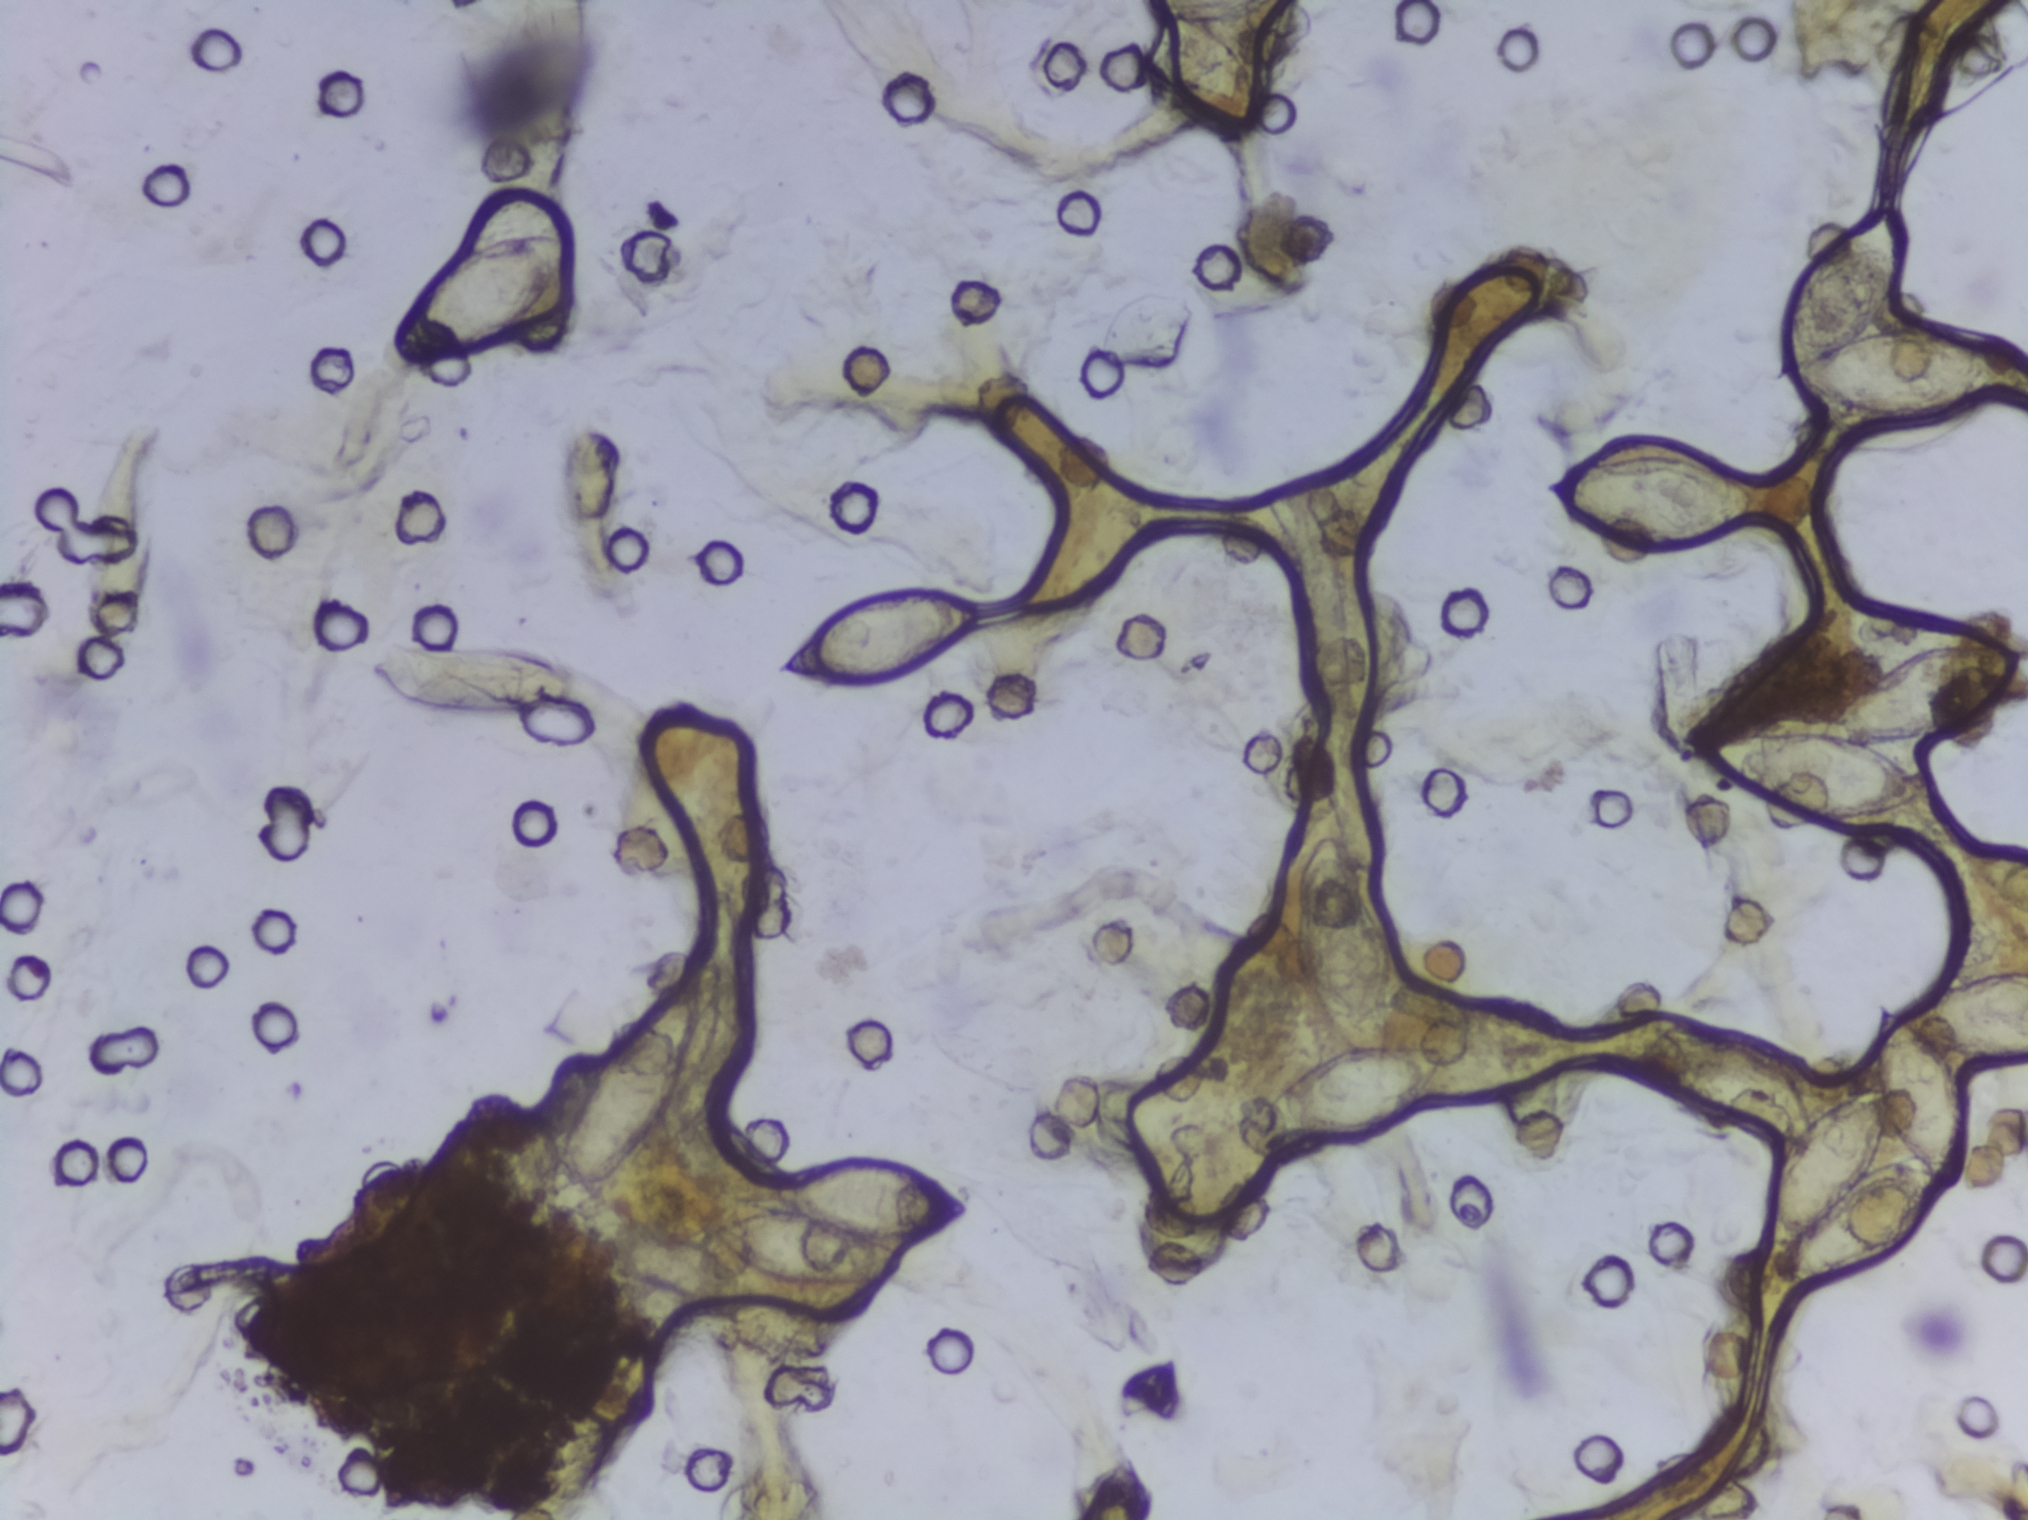
Urine filtration membrane under a 4× objective, photographed by an automated digital microscope. The field of view is about 1.5 mm × 1.1 mm.
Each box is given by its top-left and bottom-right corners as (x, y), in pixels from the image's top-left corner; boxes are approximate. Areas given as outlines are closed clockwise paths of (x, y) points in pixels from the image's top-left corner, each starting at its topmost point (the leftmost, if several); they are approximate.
11 areas of this image are outlined as Schistosoma eggs, from left to right: box top-left (372, 638), bottom-right (569, 720); box top-left (397, 232), bottom-right (567, 367); box top-left (565, 995), bottom-right (694, 1187); box top-left (618, 1236), bottom-right (738, 1300); box top-left (709, 1162), bottom-right (969, 1286); box top-left (775, 593), bottom-right (974, 685); outline (1325, 835), (1353, 849), (1383, 919), (1381, 1044), (1439, 1042), (1444, 1064), (1406, 1121), (1373, 1138), (1333, 1147), (1266, 1147), (1240, 1135), (1240, 1123), (1342, 1047), (1319, 1022), (1291, 960), (1296, 890); box top-left (1536, 454), bottom-right (1758, 552); outline (1996, 971), (2027, 972), (2027, 1059), (1946, 1056), (1968, 1087), (1974, 1116), (1968, 1184), (1959, 1191), (1939, 1188), (1922, 1239), (1902, 1261), (1837, 1283), (1781, 1289), (1772, 1280), (1774, 1251), (1763, 1232), (1765, 1197), (1784, 1144), (1721, 1126), (1669, 1094), (1650, 1059), (1654, 1032), (1674, 1025), (1734, 1036), (1775, 1061), (1814, 1115), (1875, 1081), (1873, 1034), (1883, 1000), (1904, 1012) (a cluster of eggs; reaching the right edge of the frame); outline (1980, 641), (2019, 647), (2019, 674), (1994, 710), (1962, 728), (1914, 740), (1862, 742), (1893, 757), (1922, 784), (1920, 798), (1872, 821), (1827, 824), (1758, 802), (1733, 787), (1689, 742), (1692, 732), (1705, 728), (1818, 732), (1845, 695), (1908, 649); box top-left (1776, 211), bottom-right (2007, 418). Eggs that touch can end up inside the same outlined area.